Photomicrograph of a urine filtration membrane, 4× objective. Field of view: about 1.5 mm wide and 1.1 mm high.
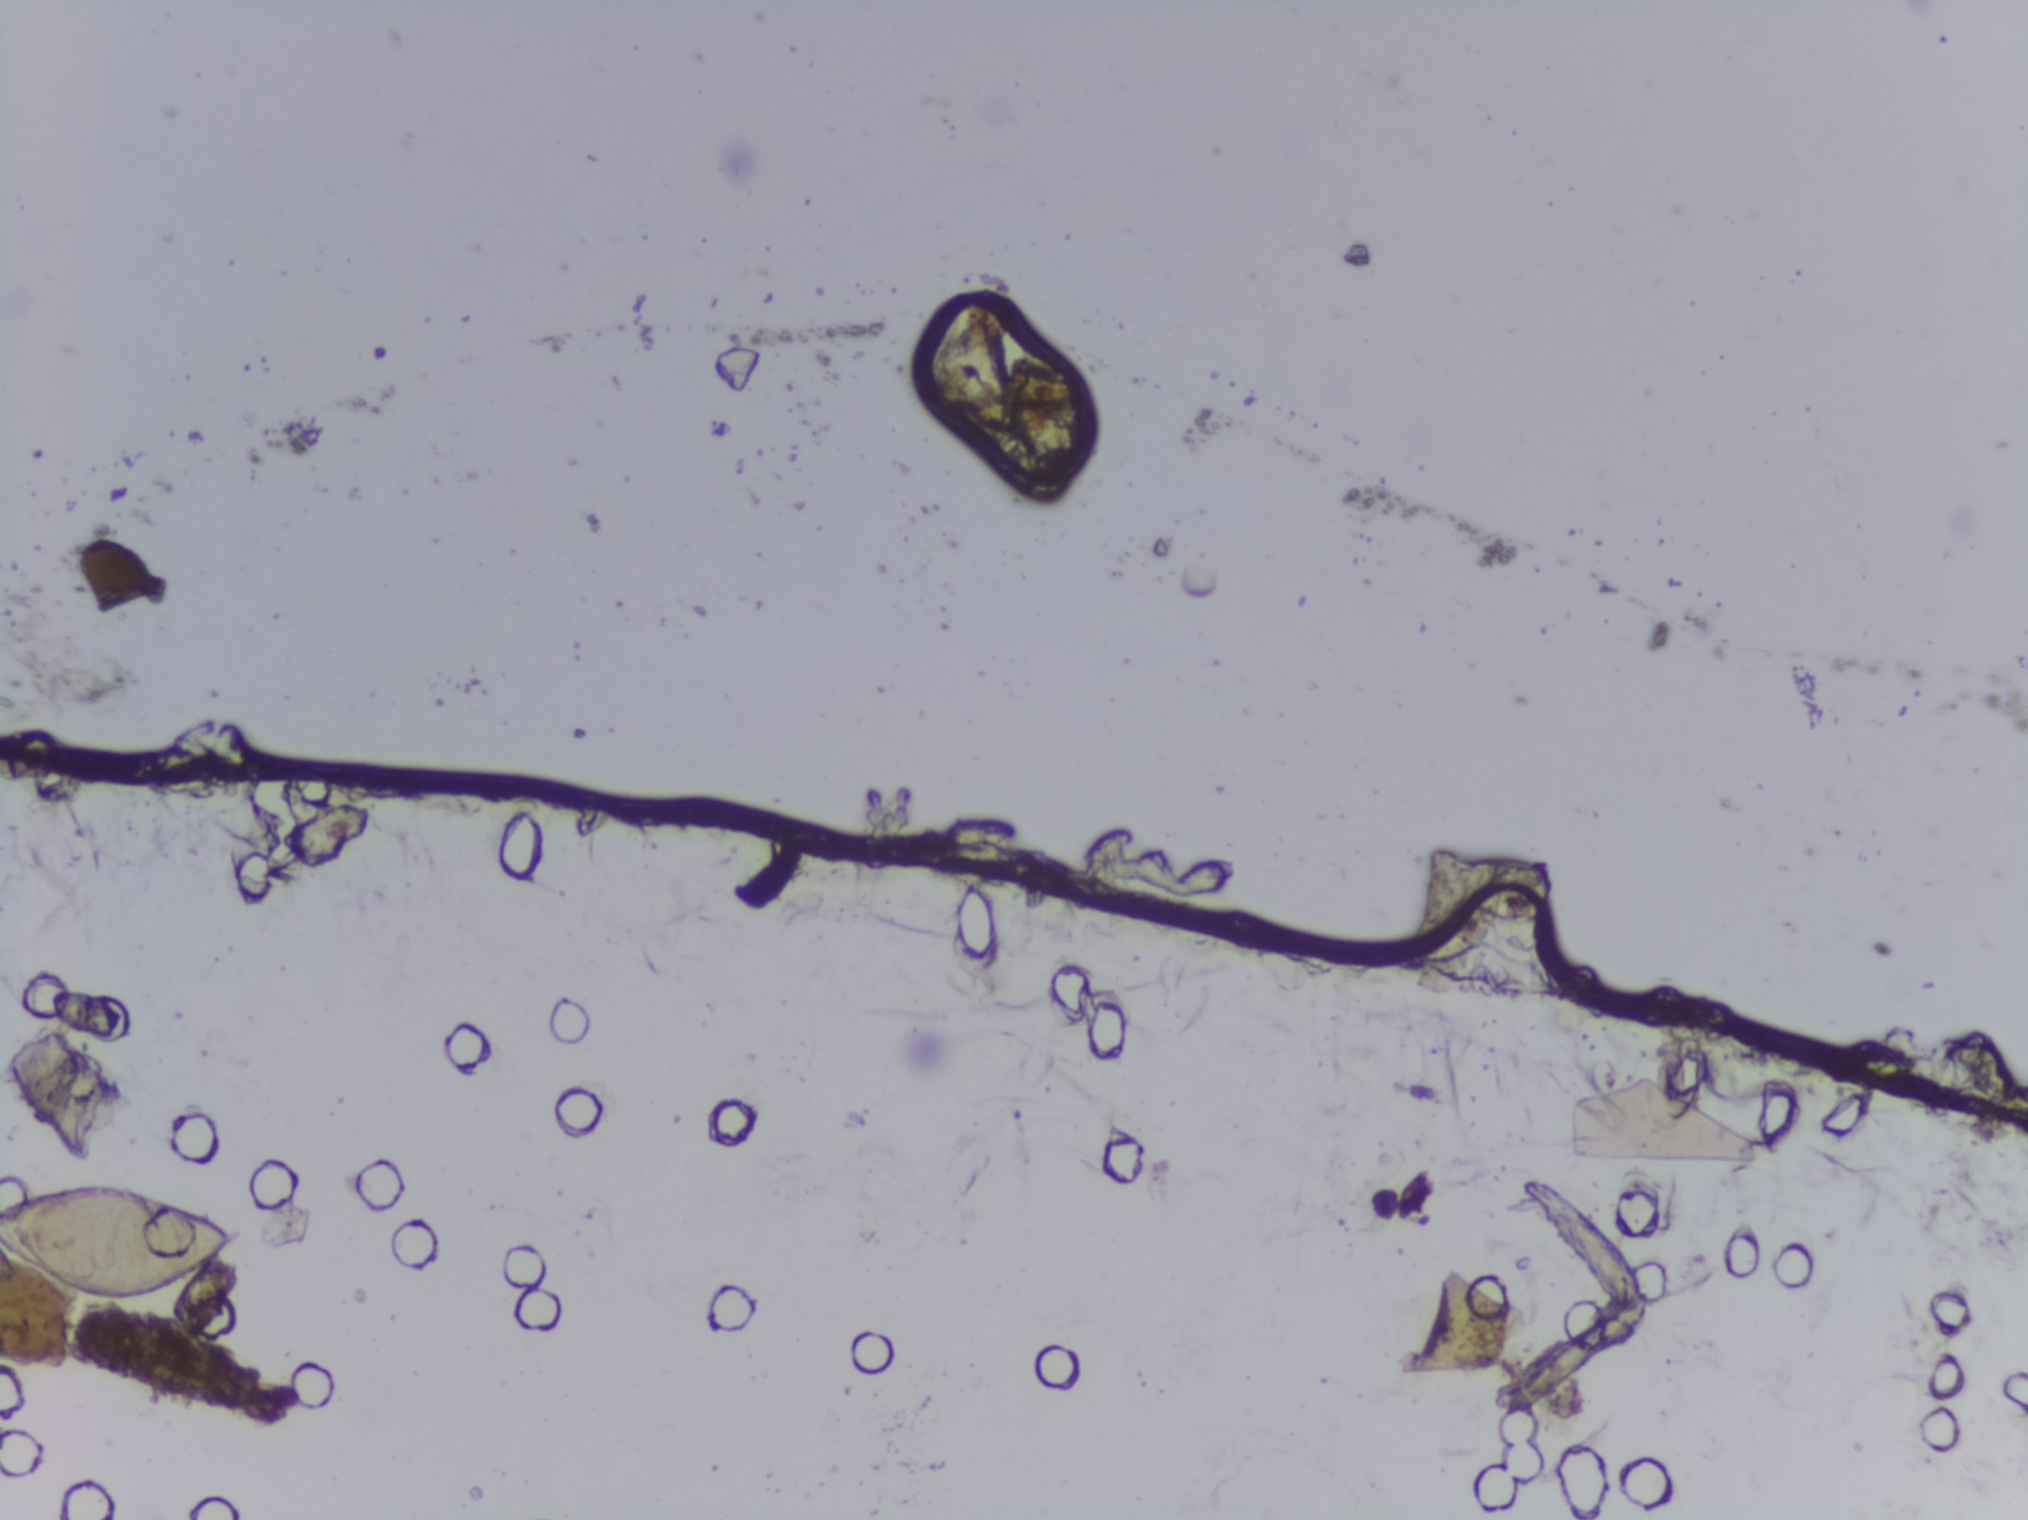
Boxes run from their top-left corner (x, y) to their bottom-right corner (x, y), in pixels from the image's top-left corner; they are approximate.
Outlined Schistosoma egg areas:
1. (0, 1168) to (253, 1316) (reaching the left edge of the frame)
A single outlined area may contain several eggs.